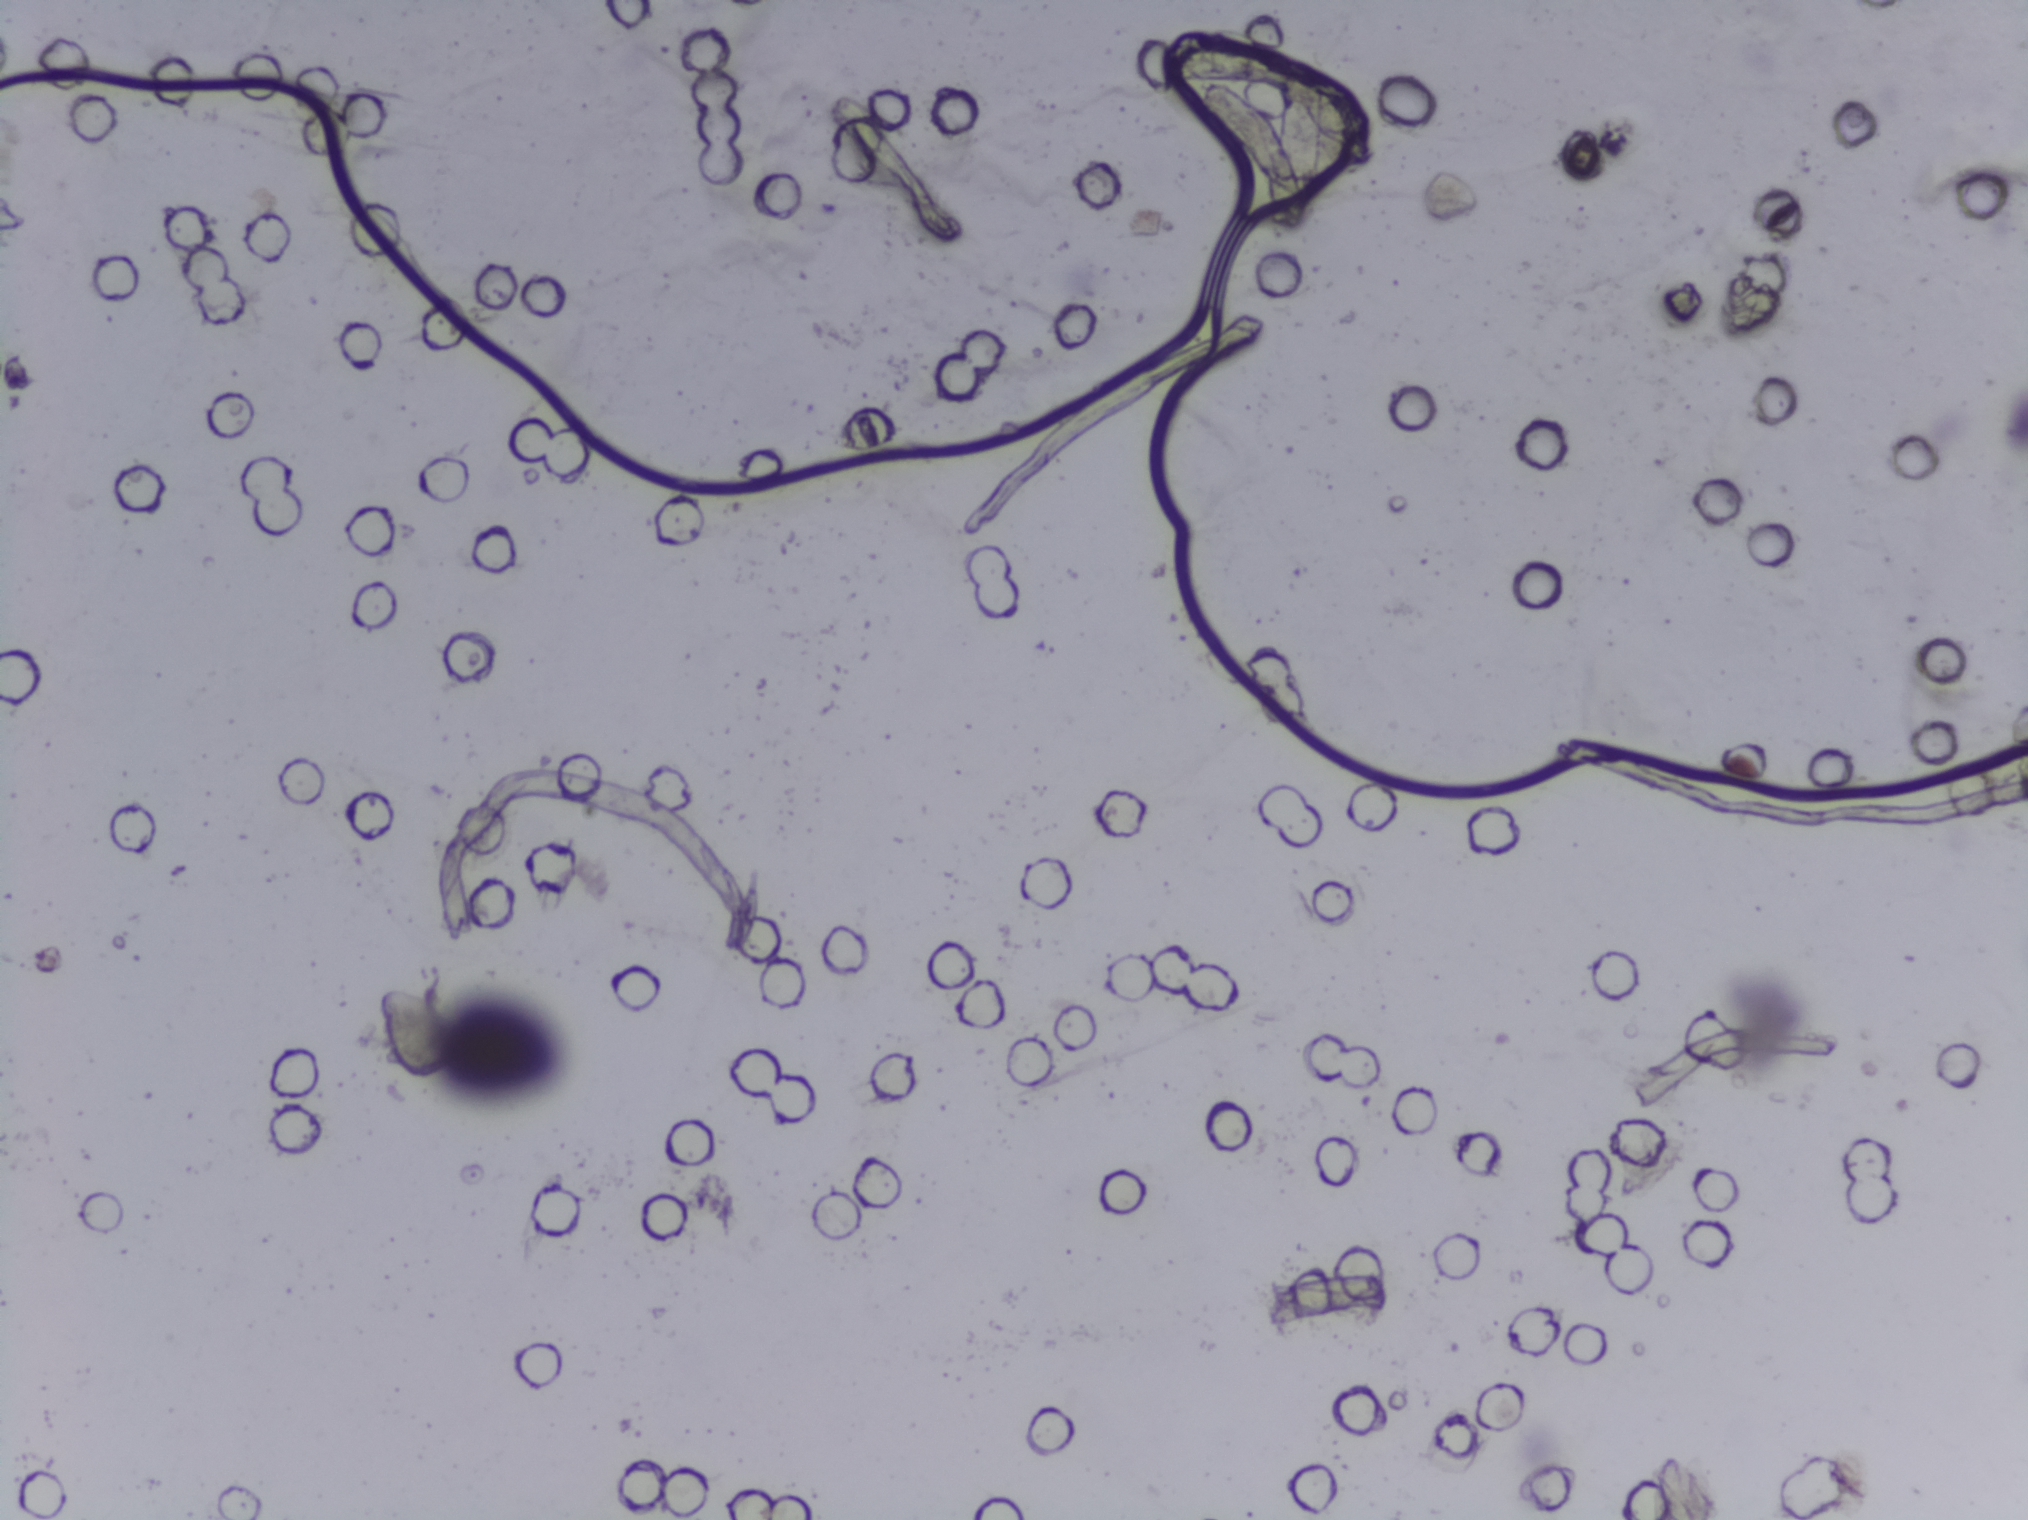
Photomicrograph of a urine filtration membrane, 4× objective.
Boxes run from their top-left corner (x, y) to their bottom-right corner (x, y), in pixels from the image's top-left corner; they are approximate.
The expert annotation outlines no Schistosoma egg in this image.